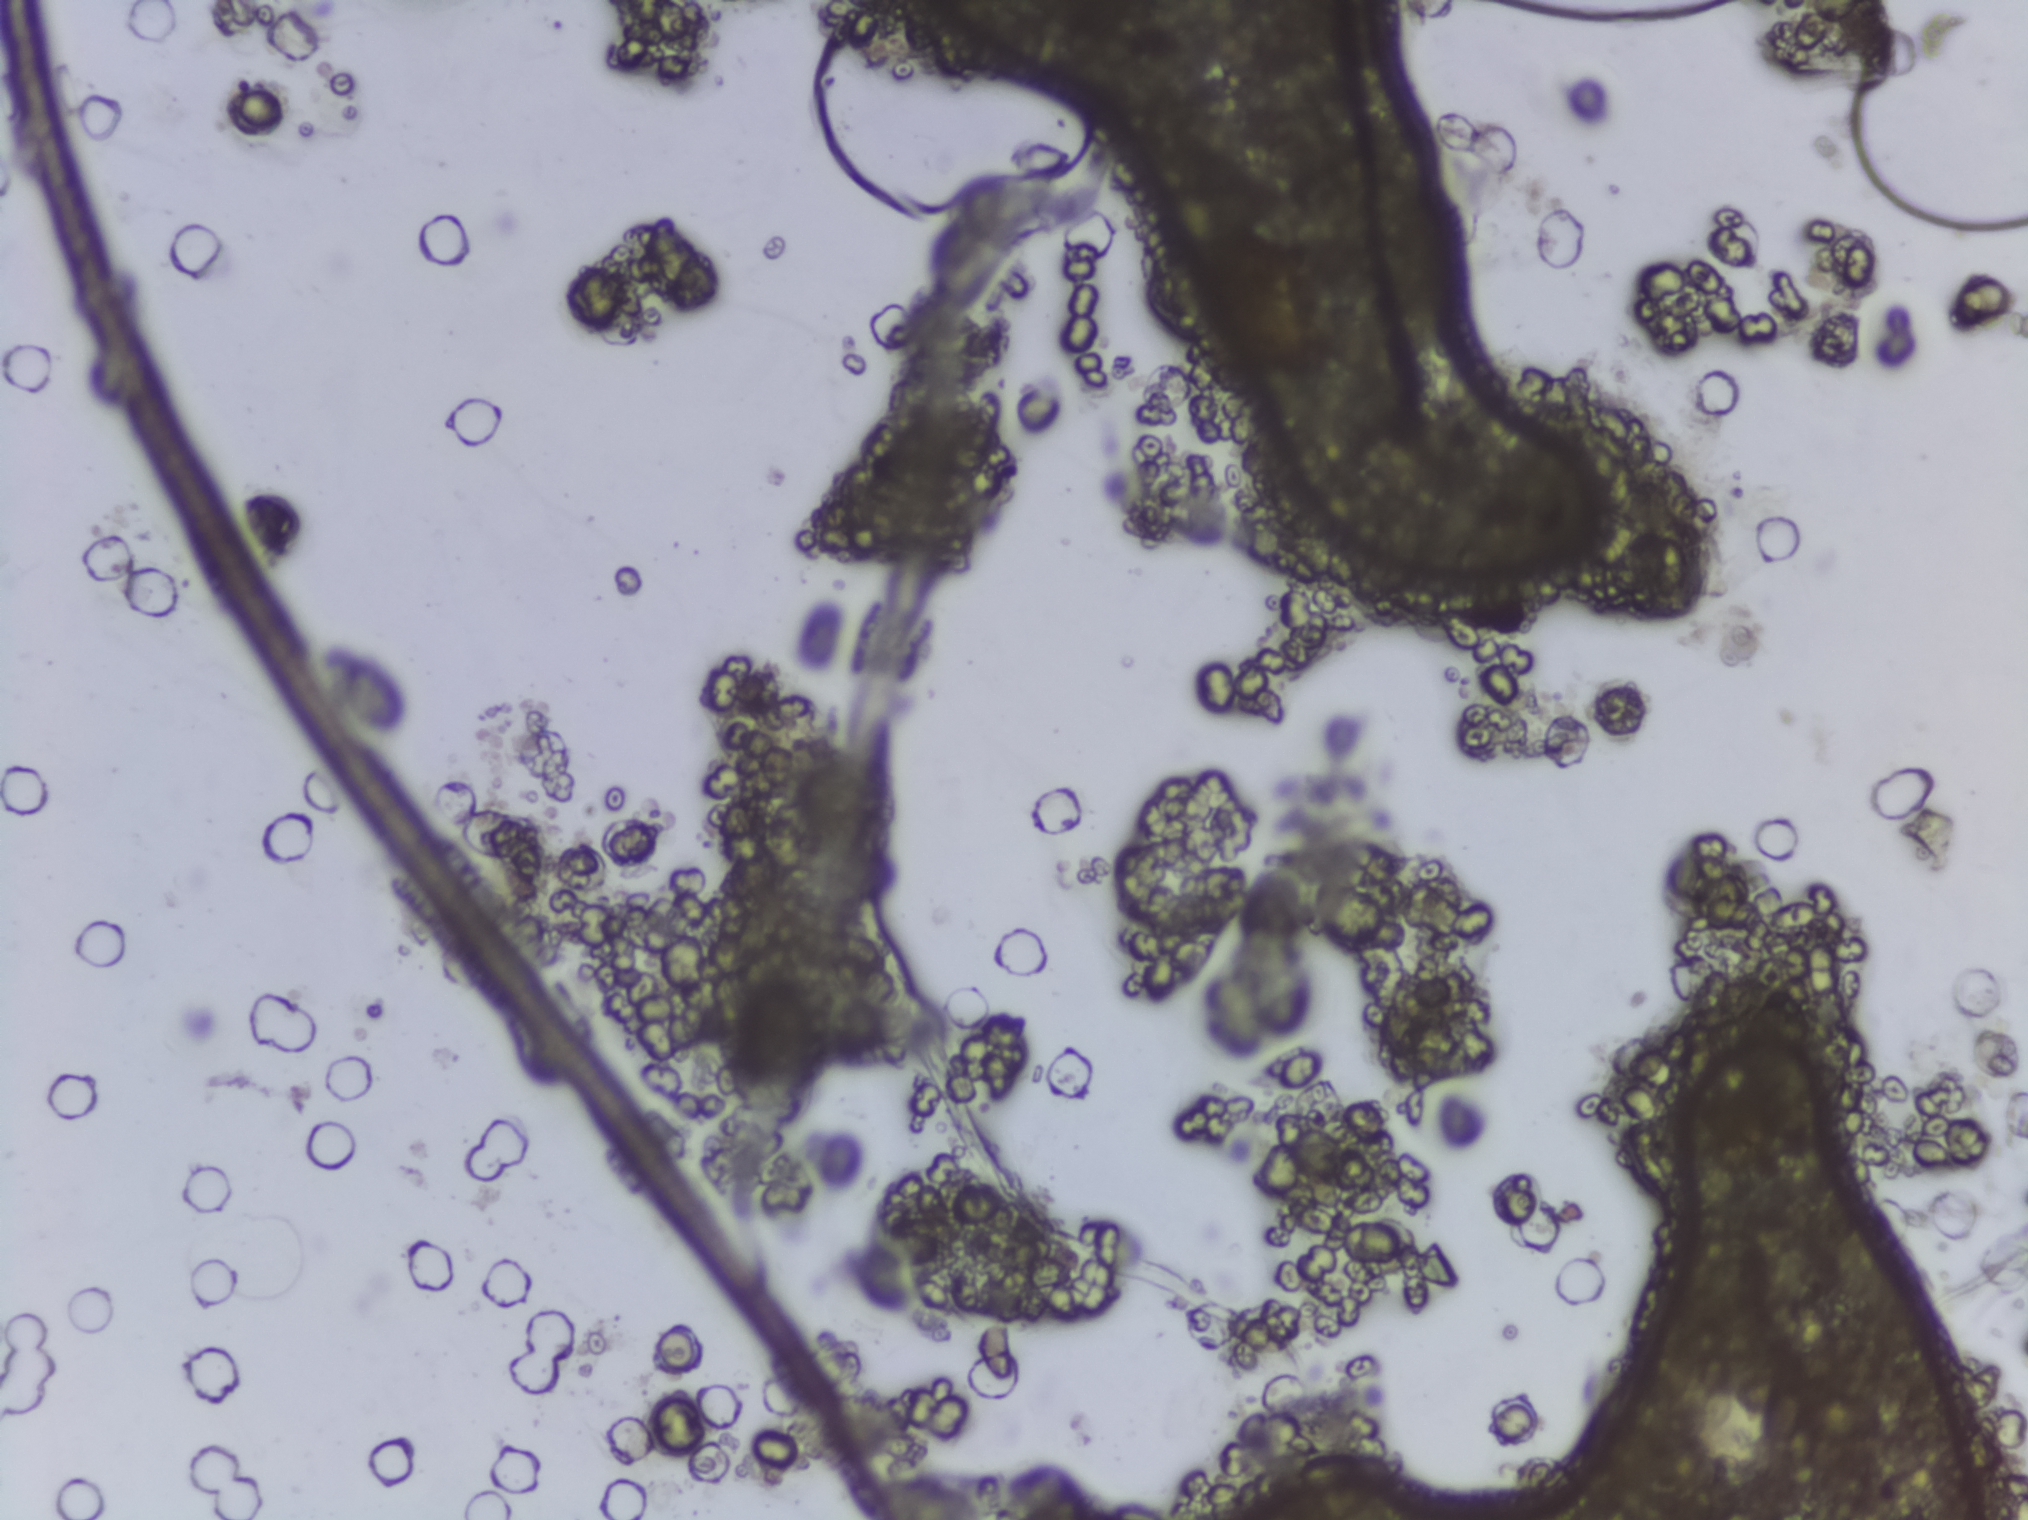
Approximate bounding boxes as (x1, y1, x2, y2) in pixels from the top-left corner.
The expert annotation marks no Schistosoma egg in this field of view.
Urine filtration membrane under a 4× objective, photographed by an automated digital microscope.